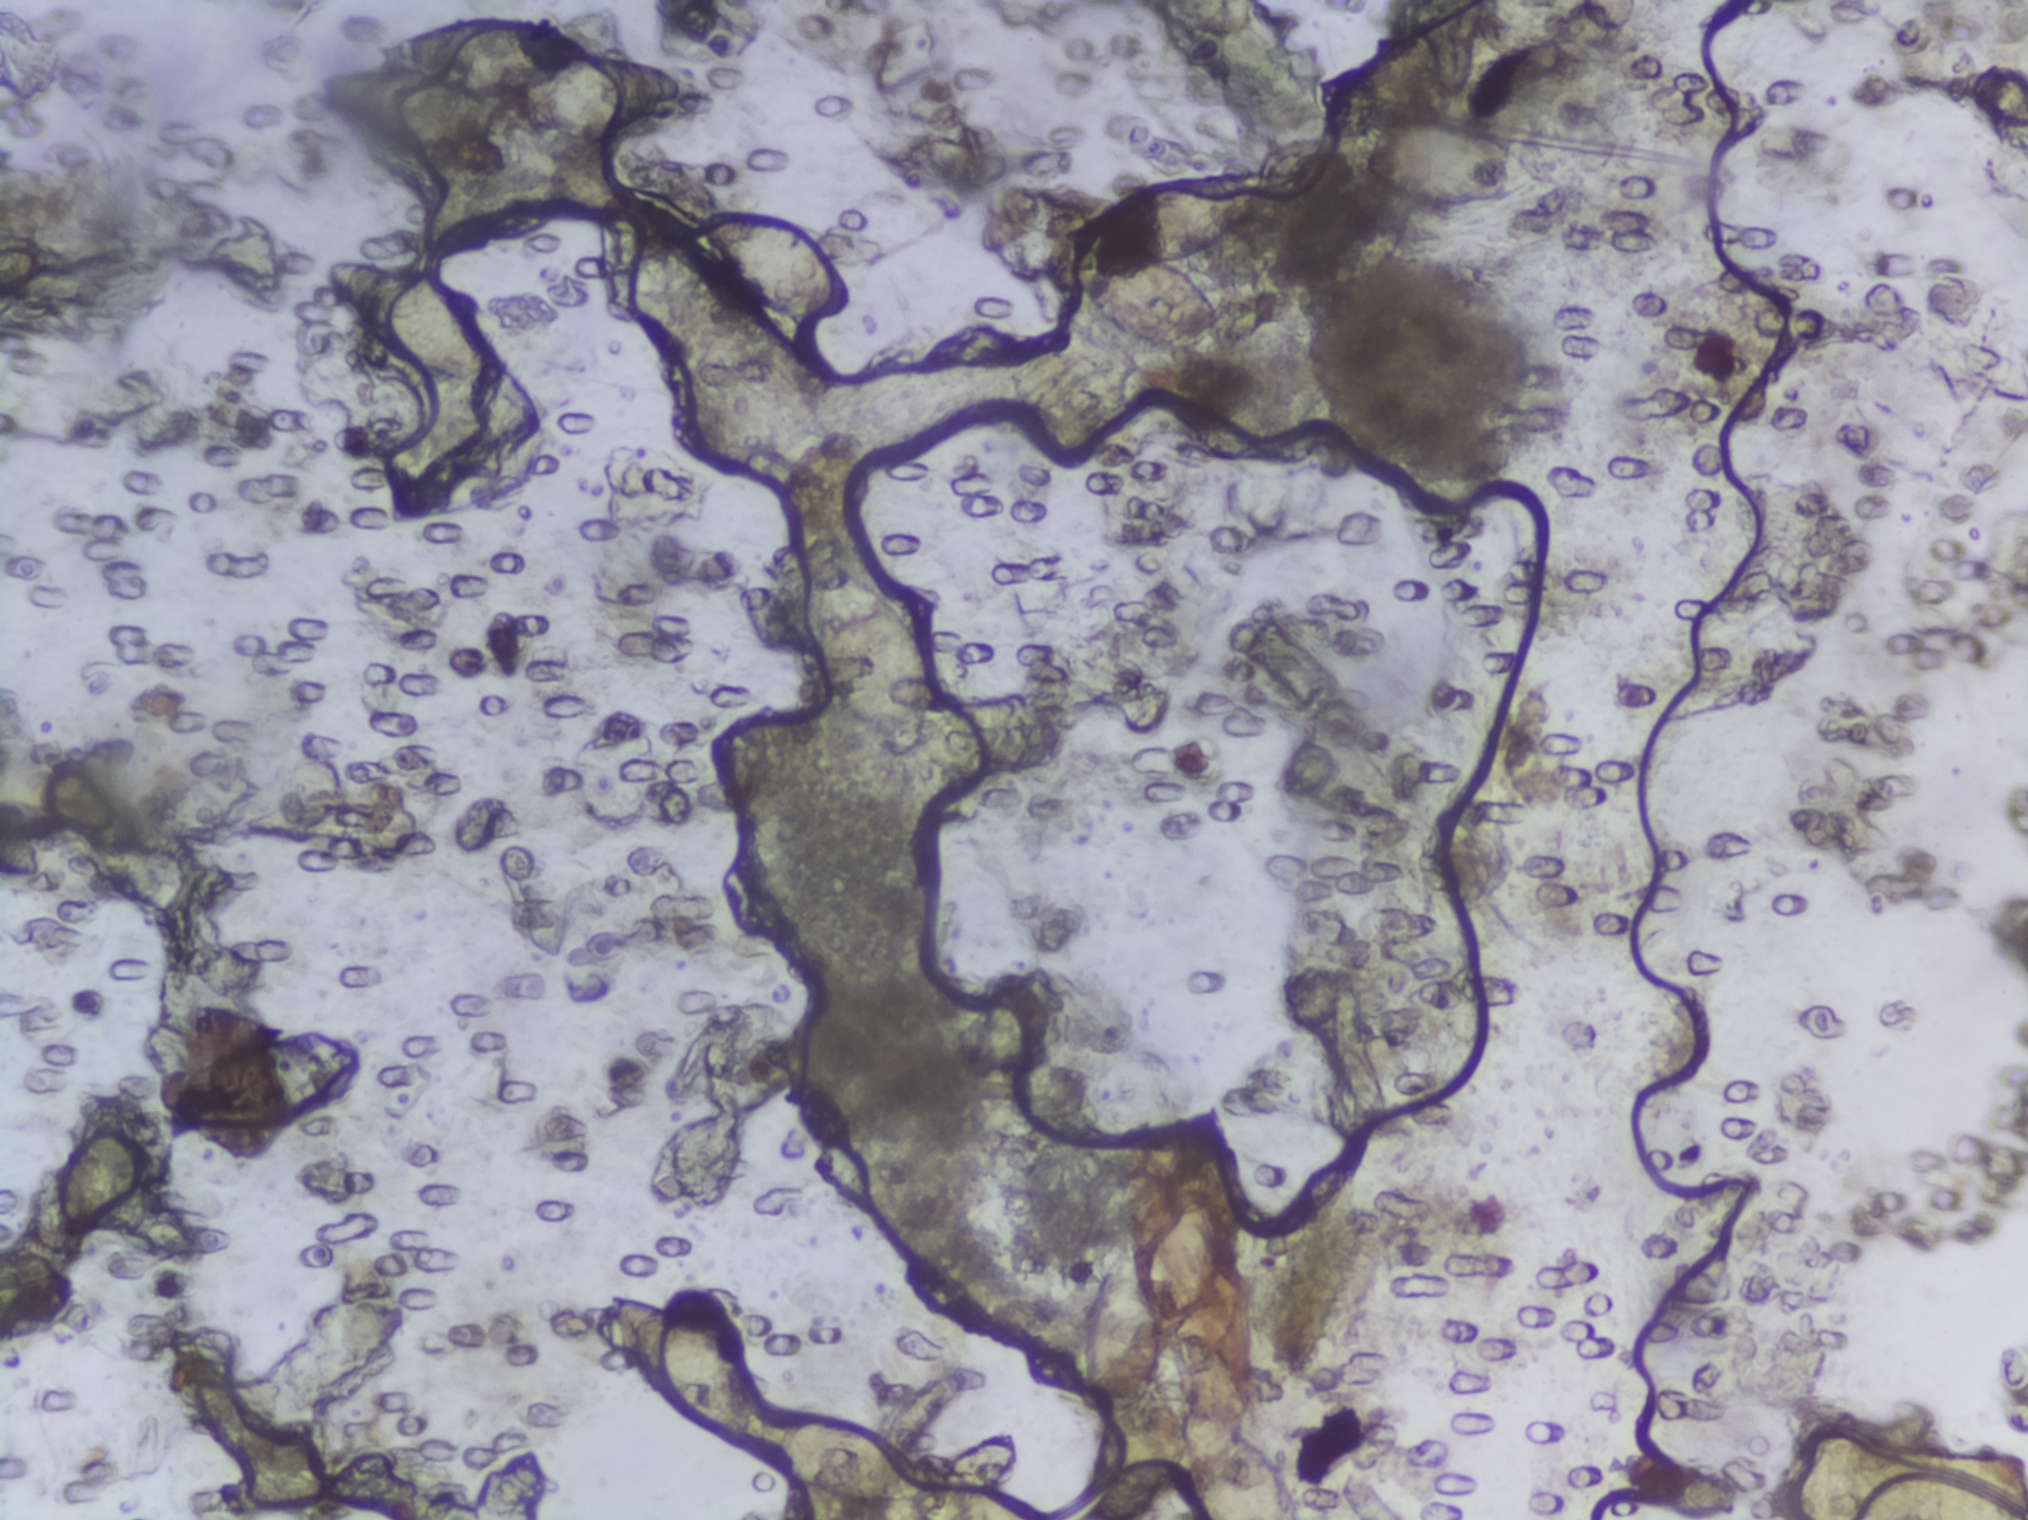
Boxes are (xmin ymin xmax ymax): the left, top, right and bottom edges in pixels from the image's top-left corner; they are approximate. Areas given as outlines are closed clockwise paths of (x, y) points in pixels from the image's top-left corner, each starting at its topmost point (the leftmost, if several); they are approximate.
Schistosoma egg areas, outlined: box (xmin=324 ymin=258 xmax=497 ymax=392); box (xmin=314 ymin=11 xmax=681 ymax=155); outline (612, 1289), (665, 1297), (694, 1315), (748, 1383), (758, 1417), (837, 1416), (907, 1448), (925, 1477), (921, 1496), (866, 1503), (786, 1477), (755, 1433), (750, 1441), (728, 1441), (661, 1405), (614, 1356), (604, 1315), (604, 1296); box (xmin=694 ymin=208 xmax=854 ymax=327); box (xmin=799 ymin=562 xmax=931 ymax=762); box (xmin=808 ymin=1137 xmax=997 ymax=1229); box (xmin=934 ymin=1434 xmax=1019 ymax=1491); box (xmin=980 ymin=965 xmax=1050 ymax=1076); box (xmin=1091 ymin=1460 xmax=1170 ymax=1519) (reaching the bottom edge of the frame); box (xmin=1079 ymin=1188 xmax=1241 ymax=1428); box (xmin=1062 ymin=168 xmax=1272 ymax=348); box (xmin=1175 ymin=1405 xmax=1301 ymax=1519) (reaching the bottom edge of the frame); box (xmin=1357 ymin=122 xmax=1542 ymax=207). A single outlined area may contain several eggs.
Urine filtration membrane under a 4× objective, photographed by an automated digital microscope. The field of view is about 1.5 mm × 1.1 mm.